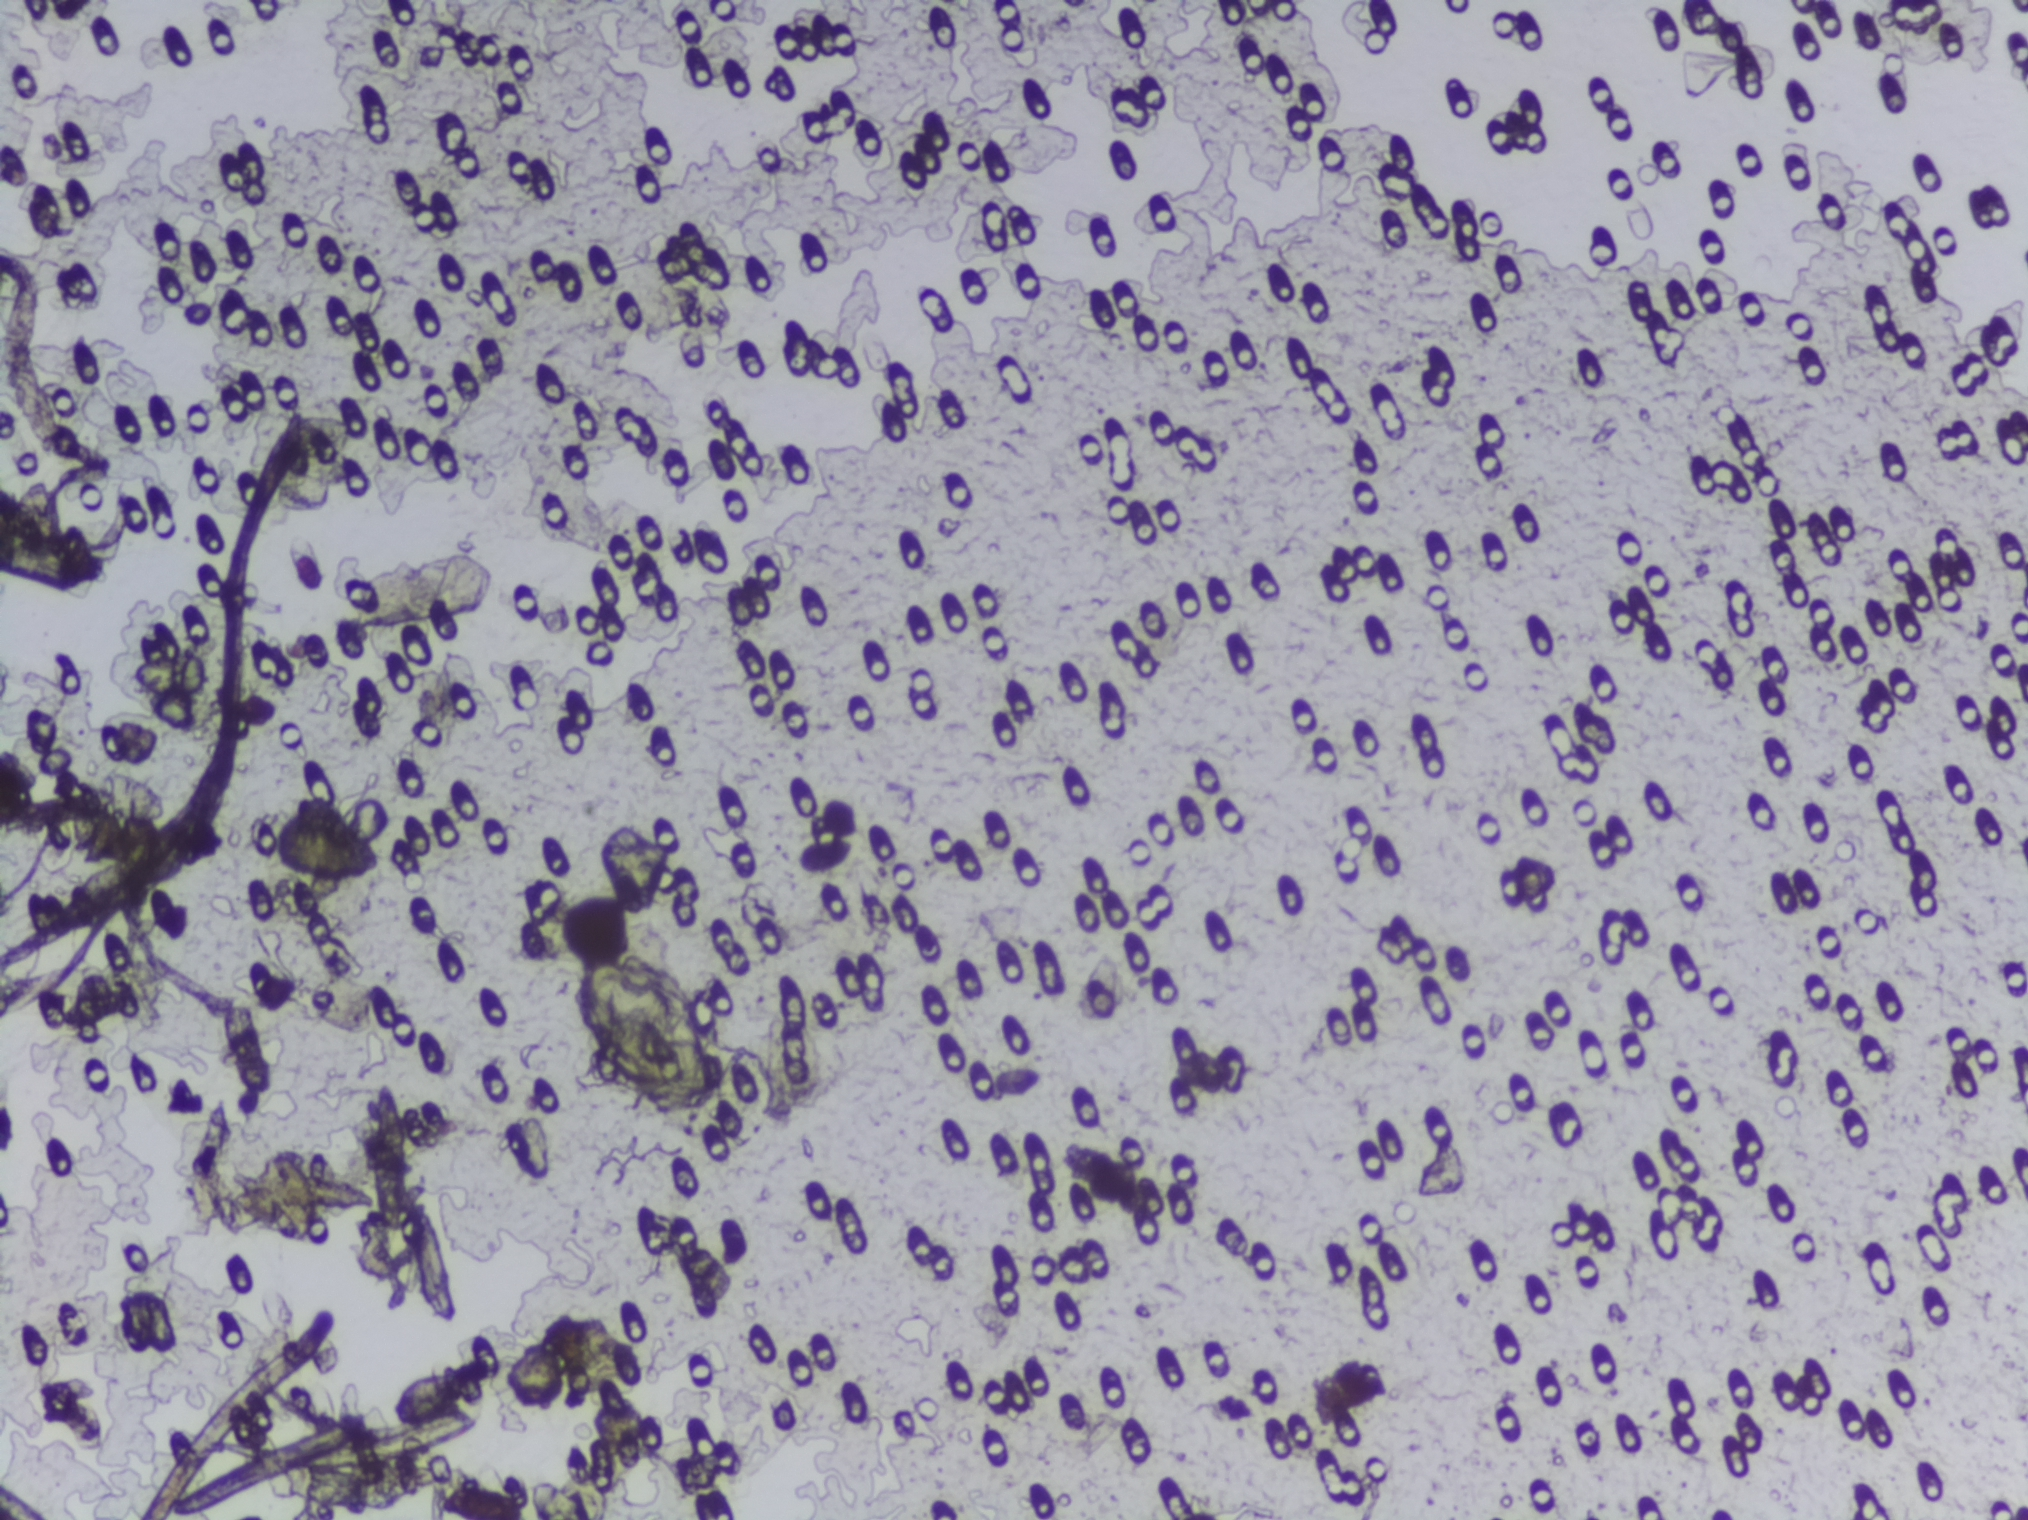
Photograph from an automated digital microscope: urine filter membrane, 4× objective. The image covers about 1.5 × 1.1 mm of the membrane.
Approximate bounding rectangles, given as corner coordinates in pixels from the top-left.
The expert annotation marks no Schistosoma egg in this field of view.